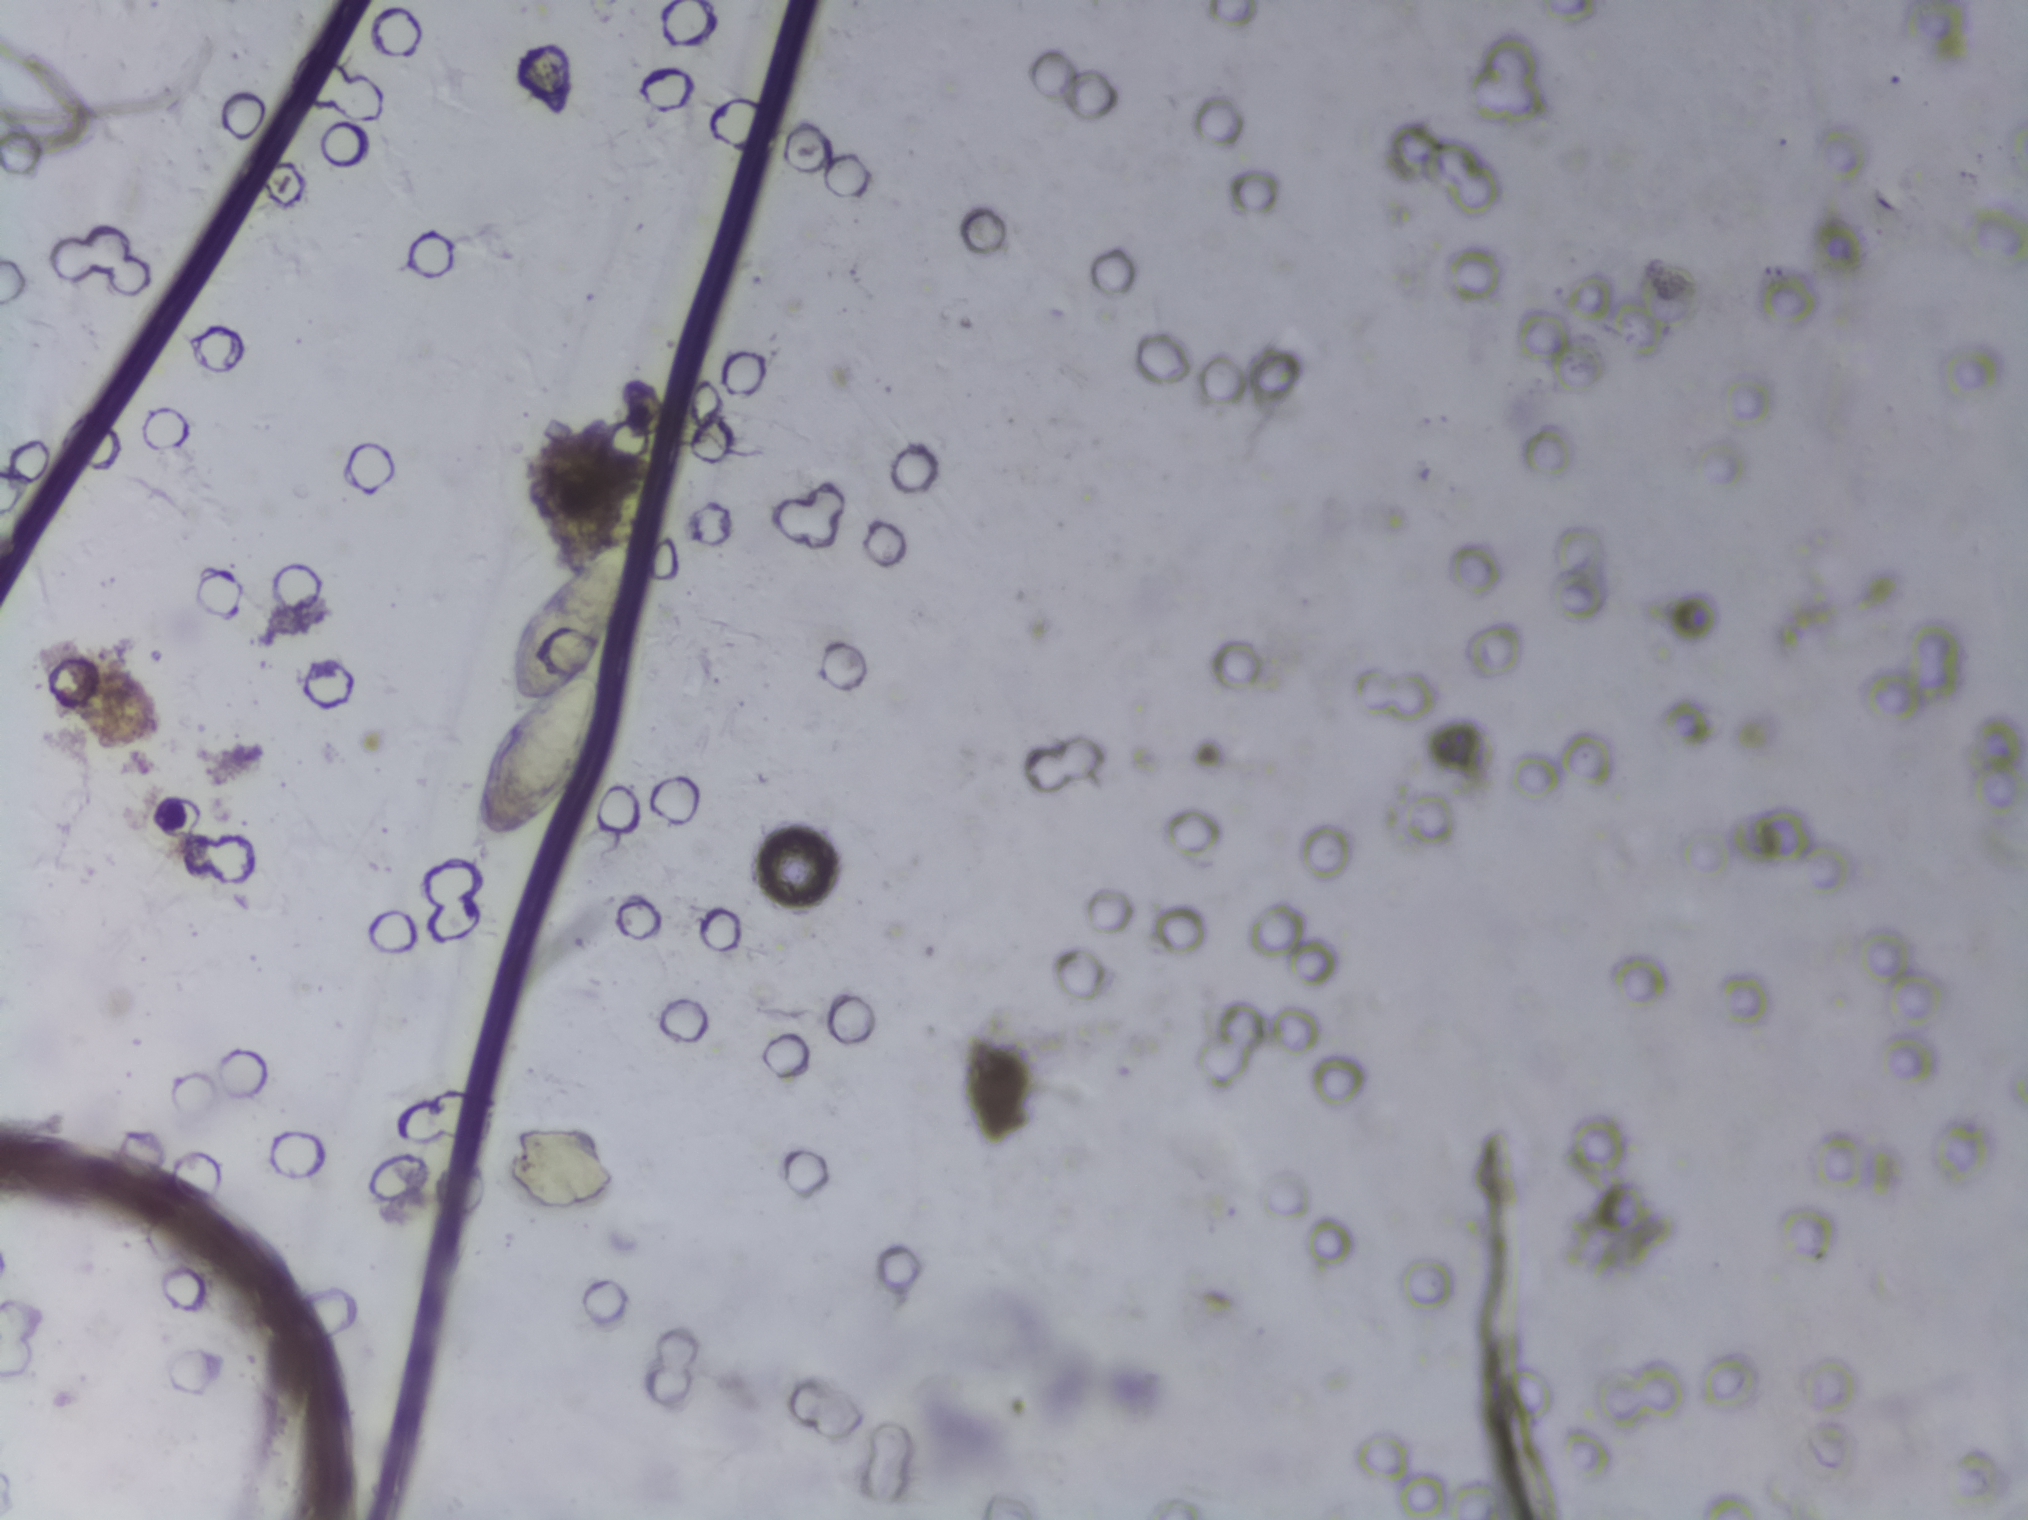
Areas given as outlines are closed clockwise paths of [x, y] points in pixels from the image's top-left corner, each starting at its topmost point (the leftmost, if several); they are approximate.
The expert annotation outlines Schistosoma eggs in one area: outline [623, 535], [638, 538], [639, 552], [621, 622], [606, 651], [611, 671], [599, 687], [586, 773], [543, 827], [509, 847], [473, 855], [464, 842], [465, 809], [500, 724], [513, 716], [506, 664], [524, 613], [558, 571]. About 0.9% of the image's pixels are marked (the marked pixels themselves, not the outline around them). An outlined area can hold more than one egg.
Urine filter membrane photographed through a 4× microscope objective.